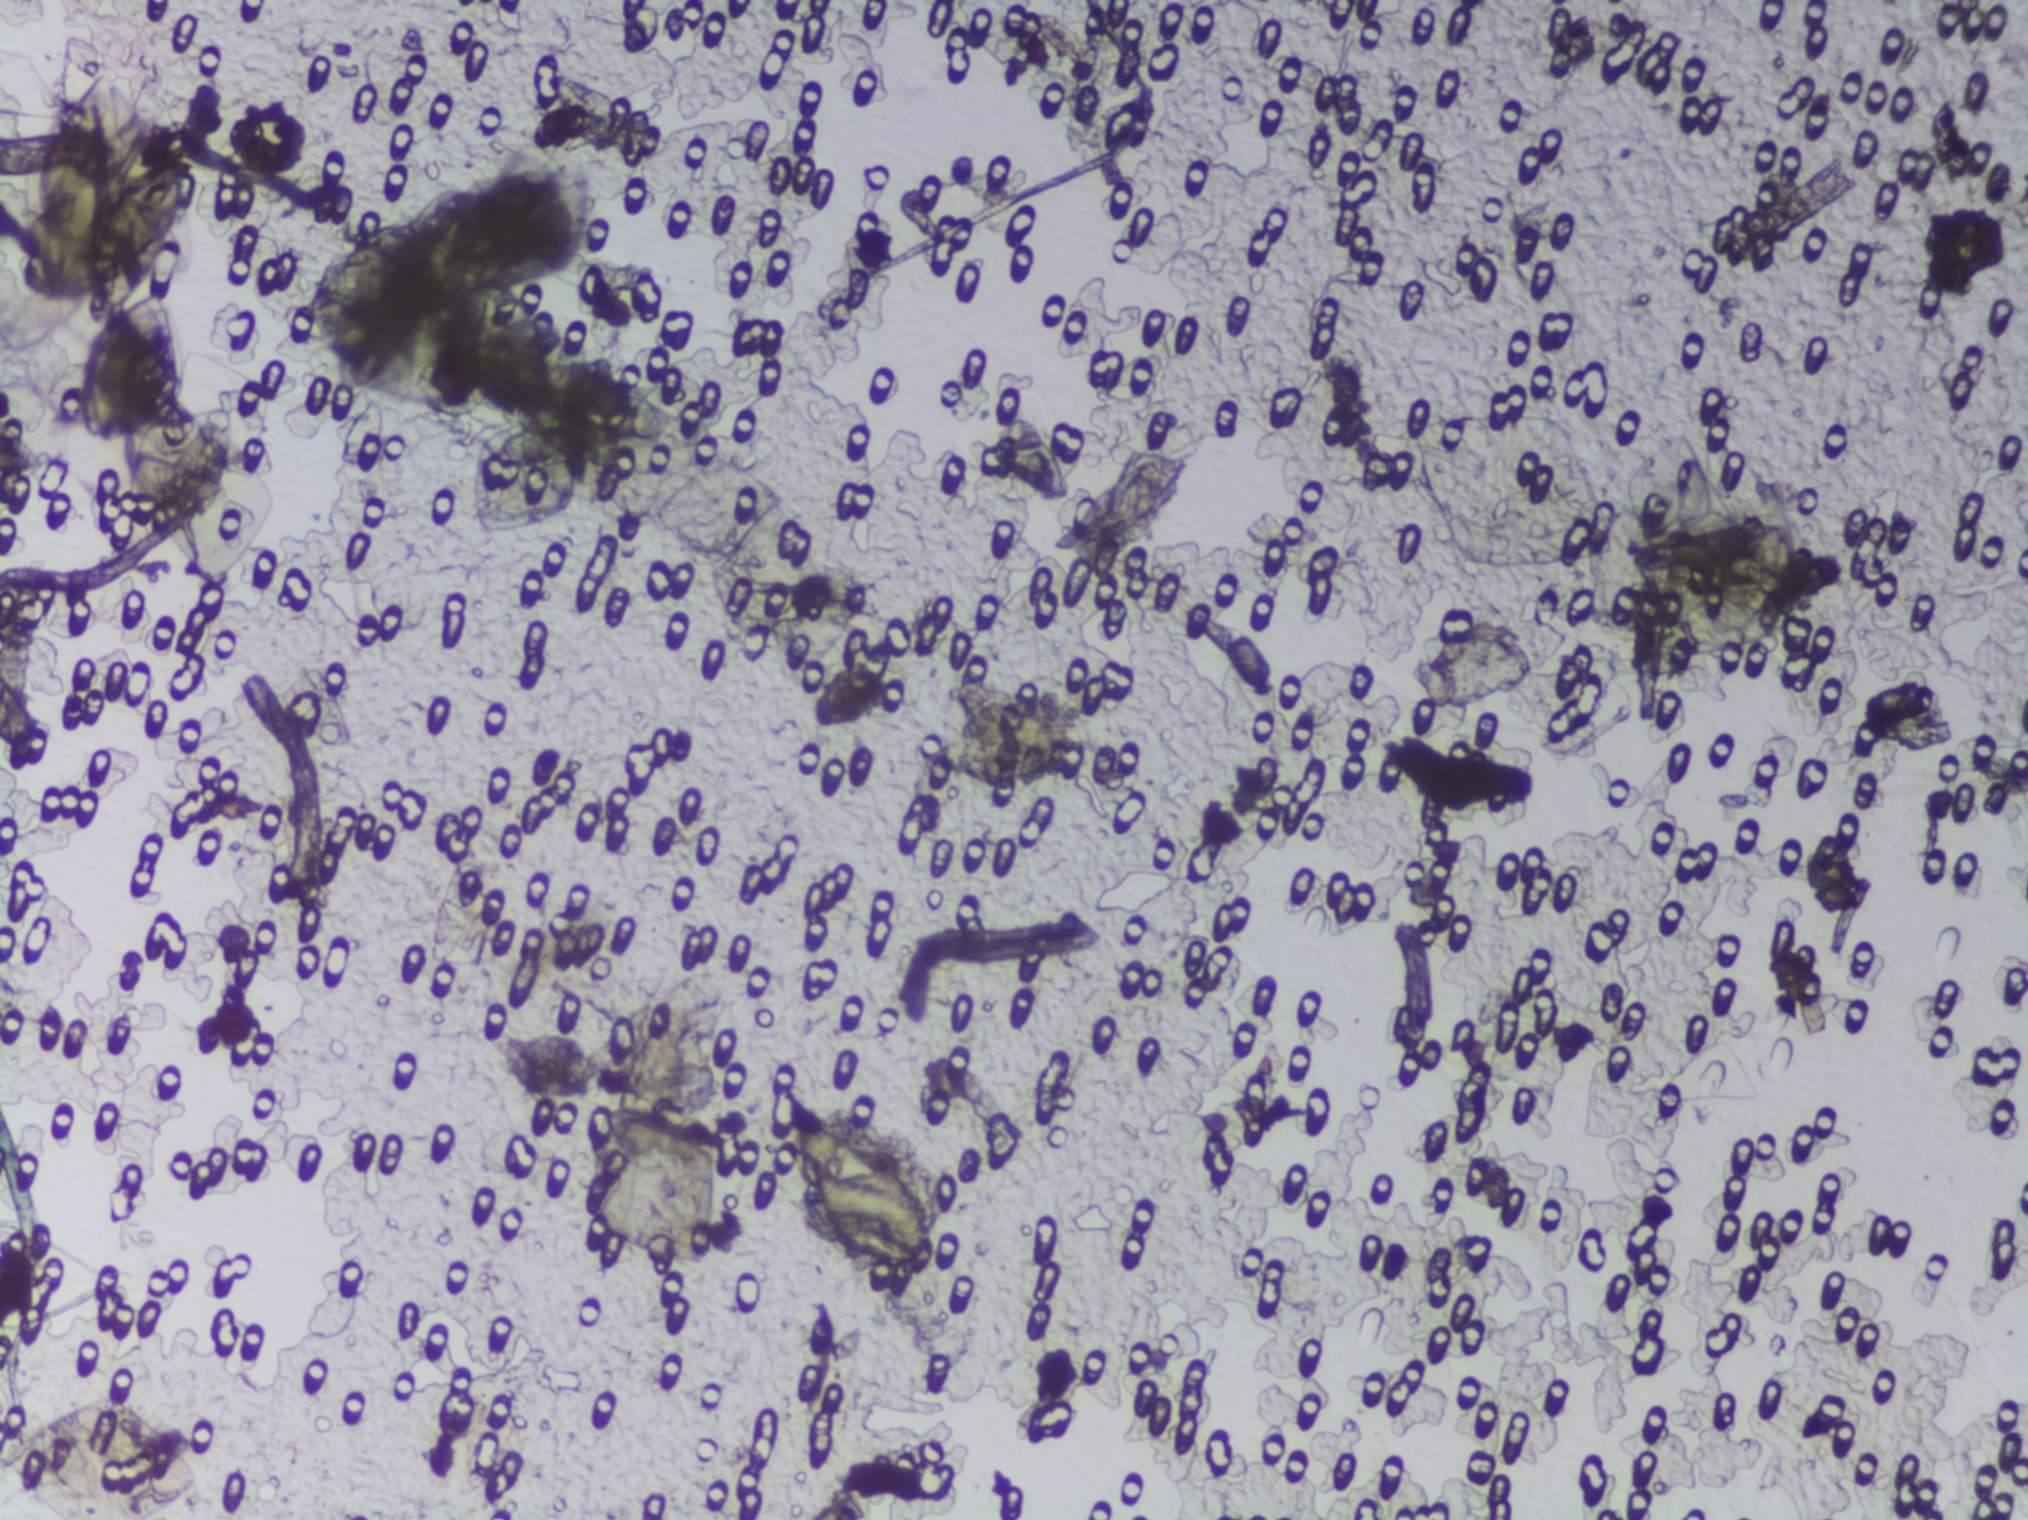
One field of view of a urine filter membrane, 4× objective, 2028 × 1520 pixels. Field of view: about 1.5 mm wide and 1.1 mm high.
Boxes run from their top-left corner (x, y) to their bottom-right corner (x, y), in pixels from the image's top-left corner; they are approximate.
One area of this image is outlined as Schistosoma eggs: (797, 1119) to (936, 1271). The marked pixels themselves, not the box around them, cover about 0.4% of the image. A single outlined area may contain several eggs.